Urine filtration membrane under a 4× objective, photographed by an automated digital microscope. Field of view: about 1.5 mm wide and 1.1 mm high.
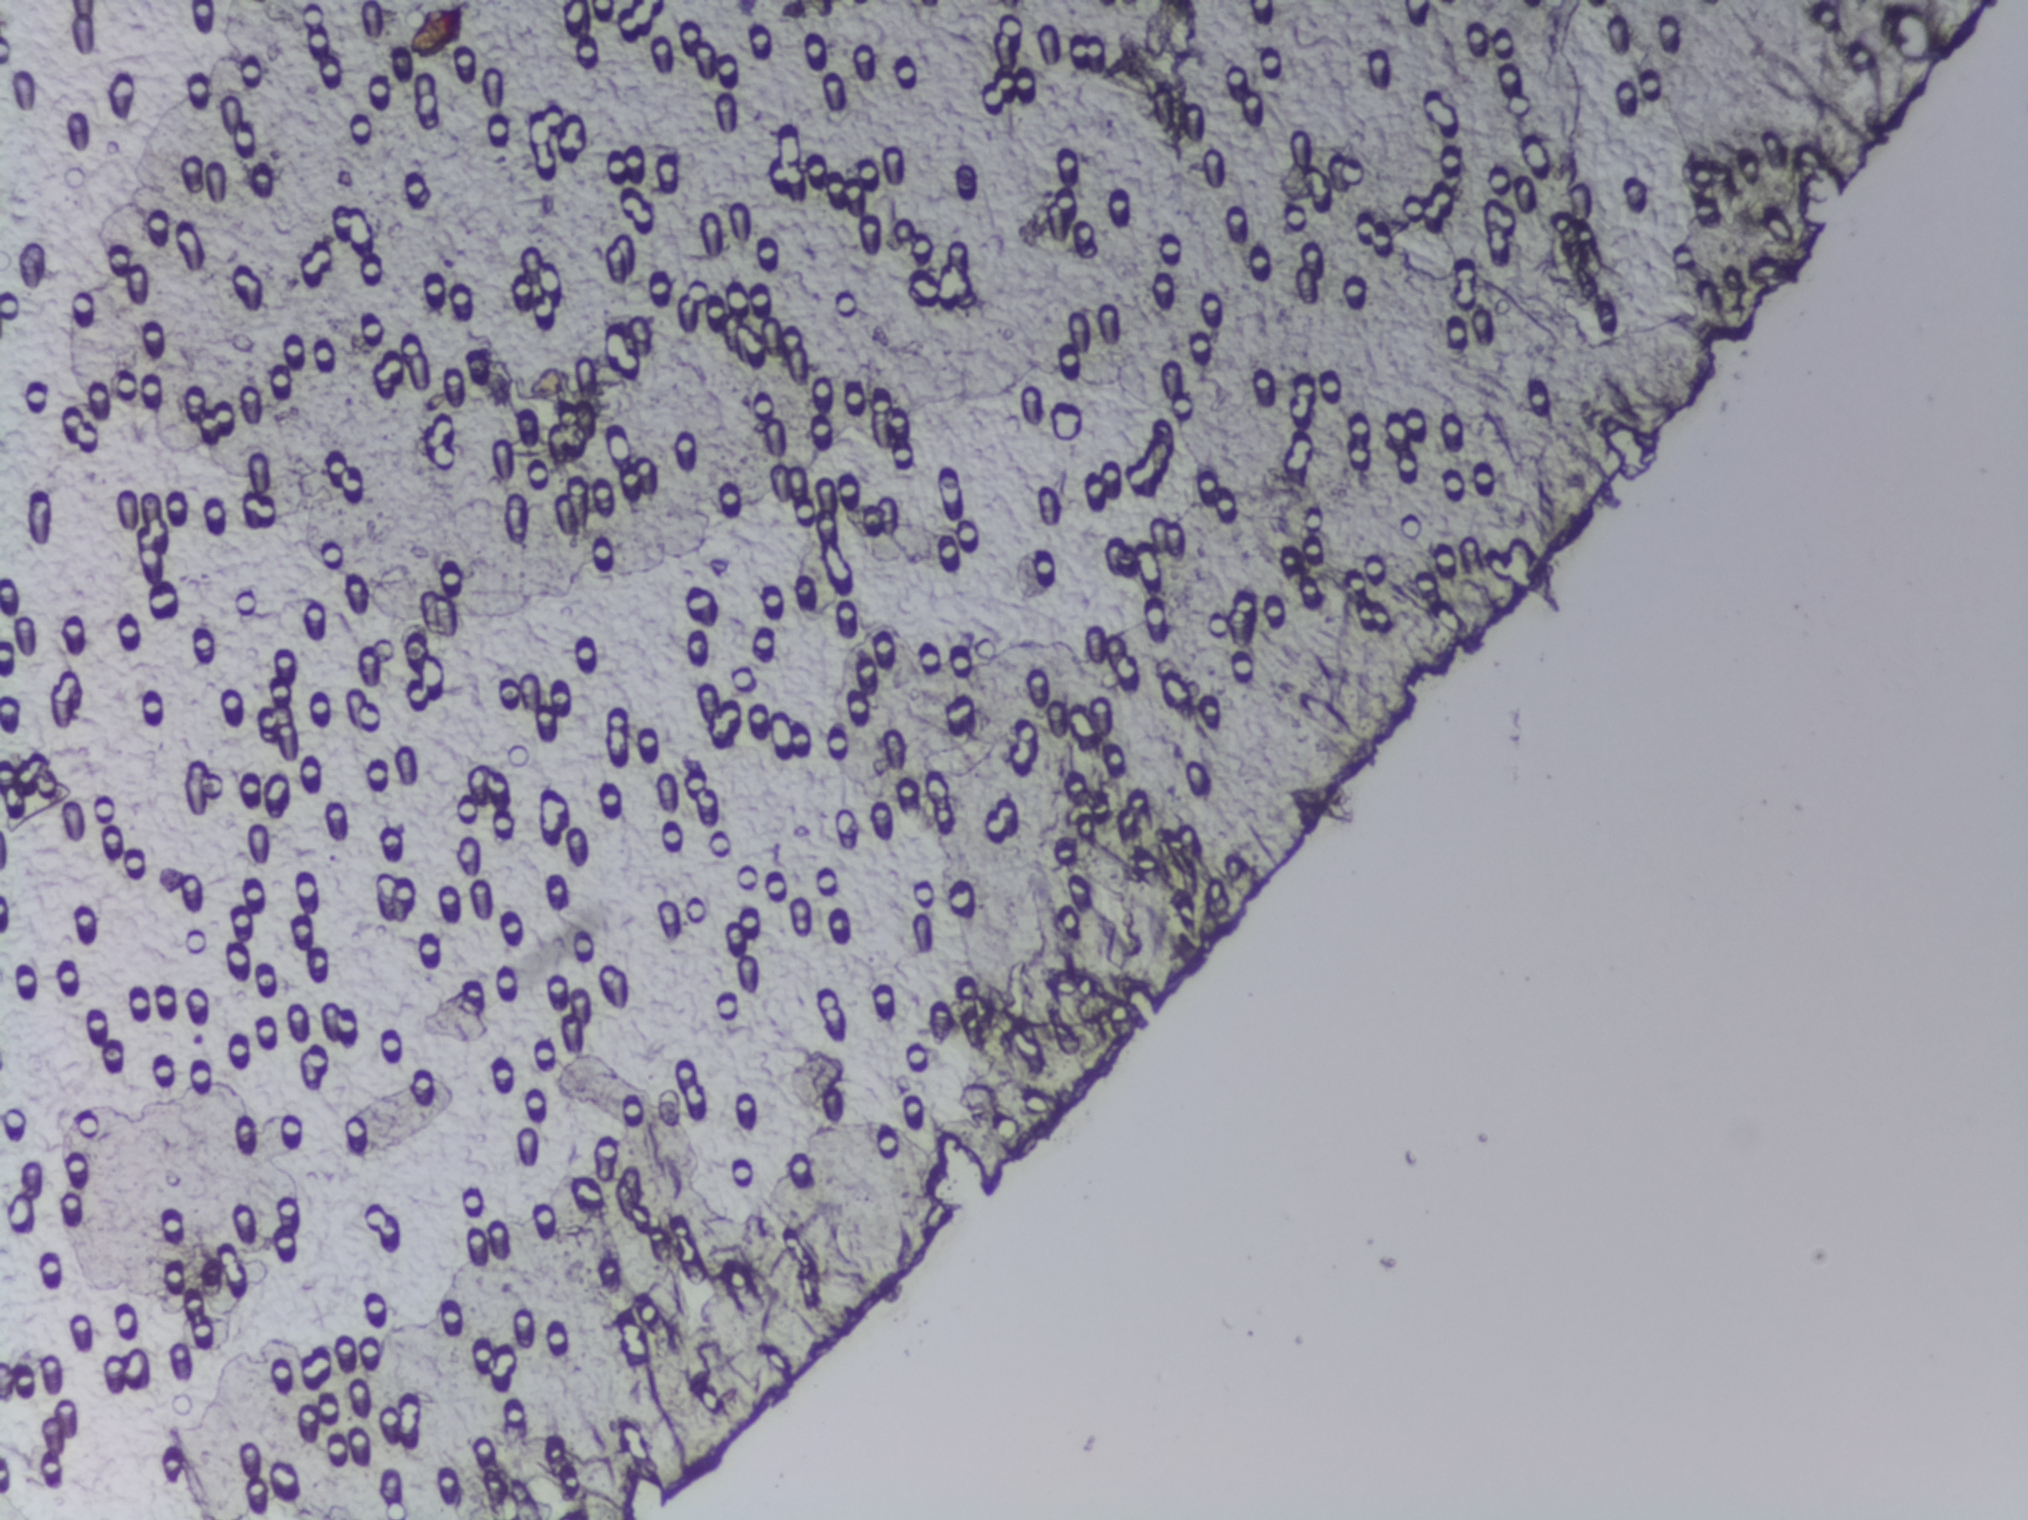
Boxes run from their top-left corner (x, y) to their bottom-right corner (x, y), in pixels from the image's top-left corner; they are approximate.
The expert annotation marks no Schistosoma egg in this field of view.